Photograph from an automated digital microscope: urine filter membrane, 4× objective.
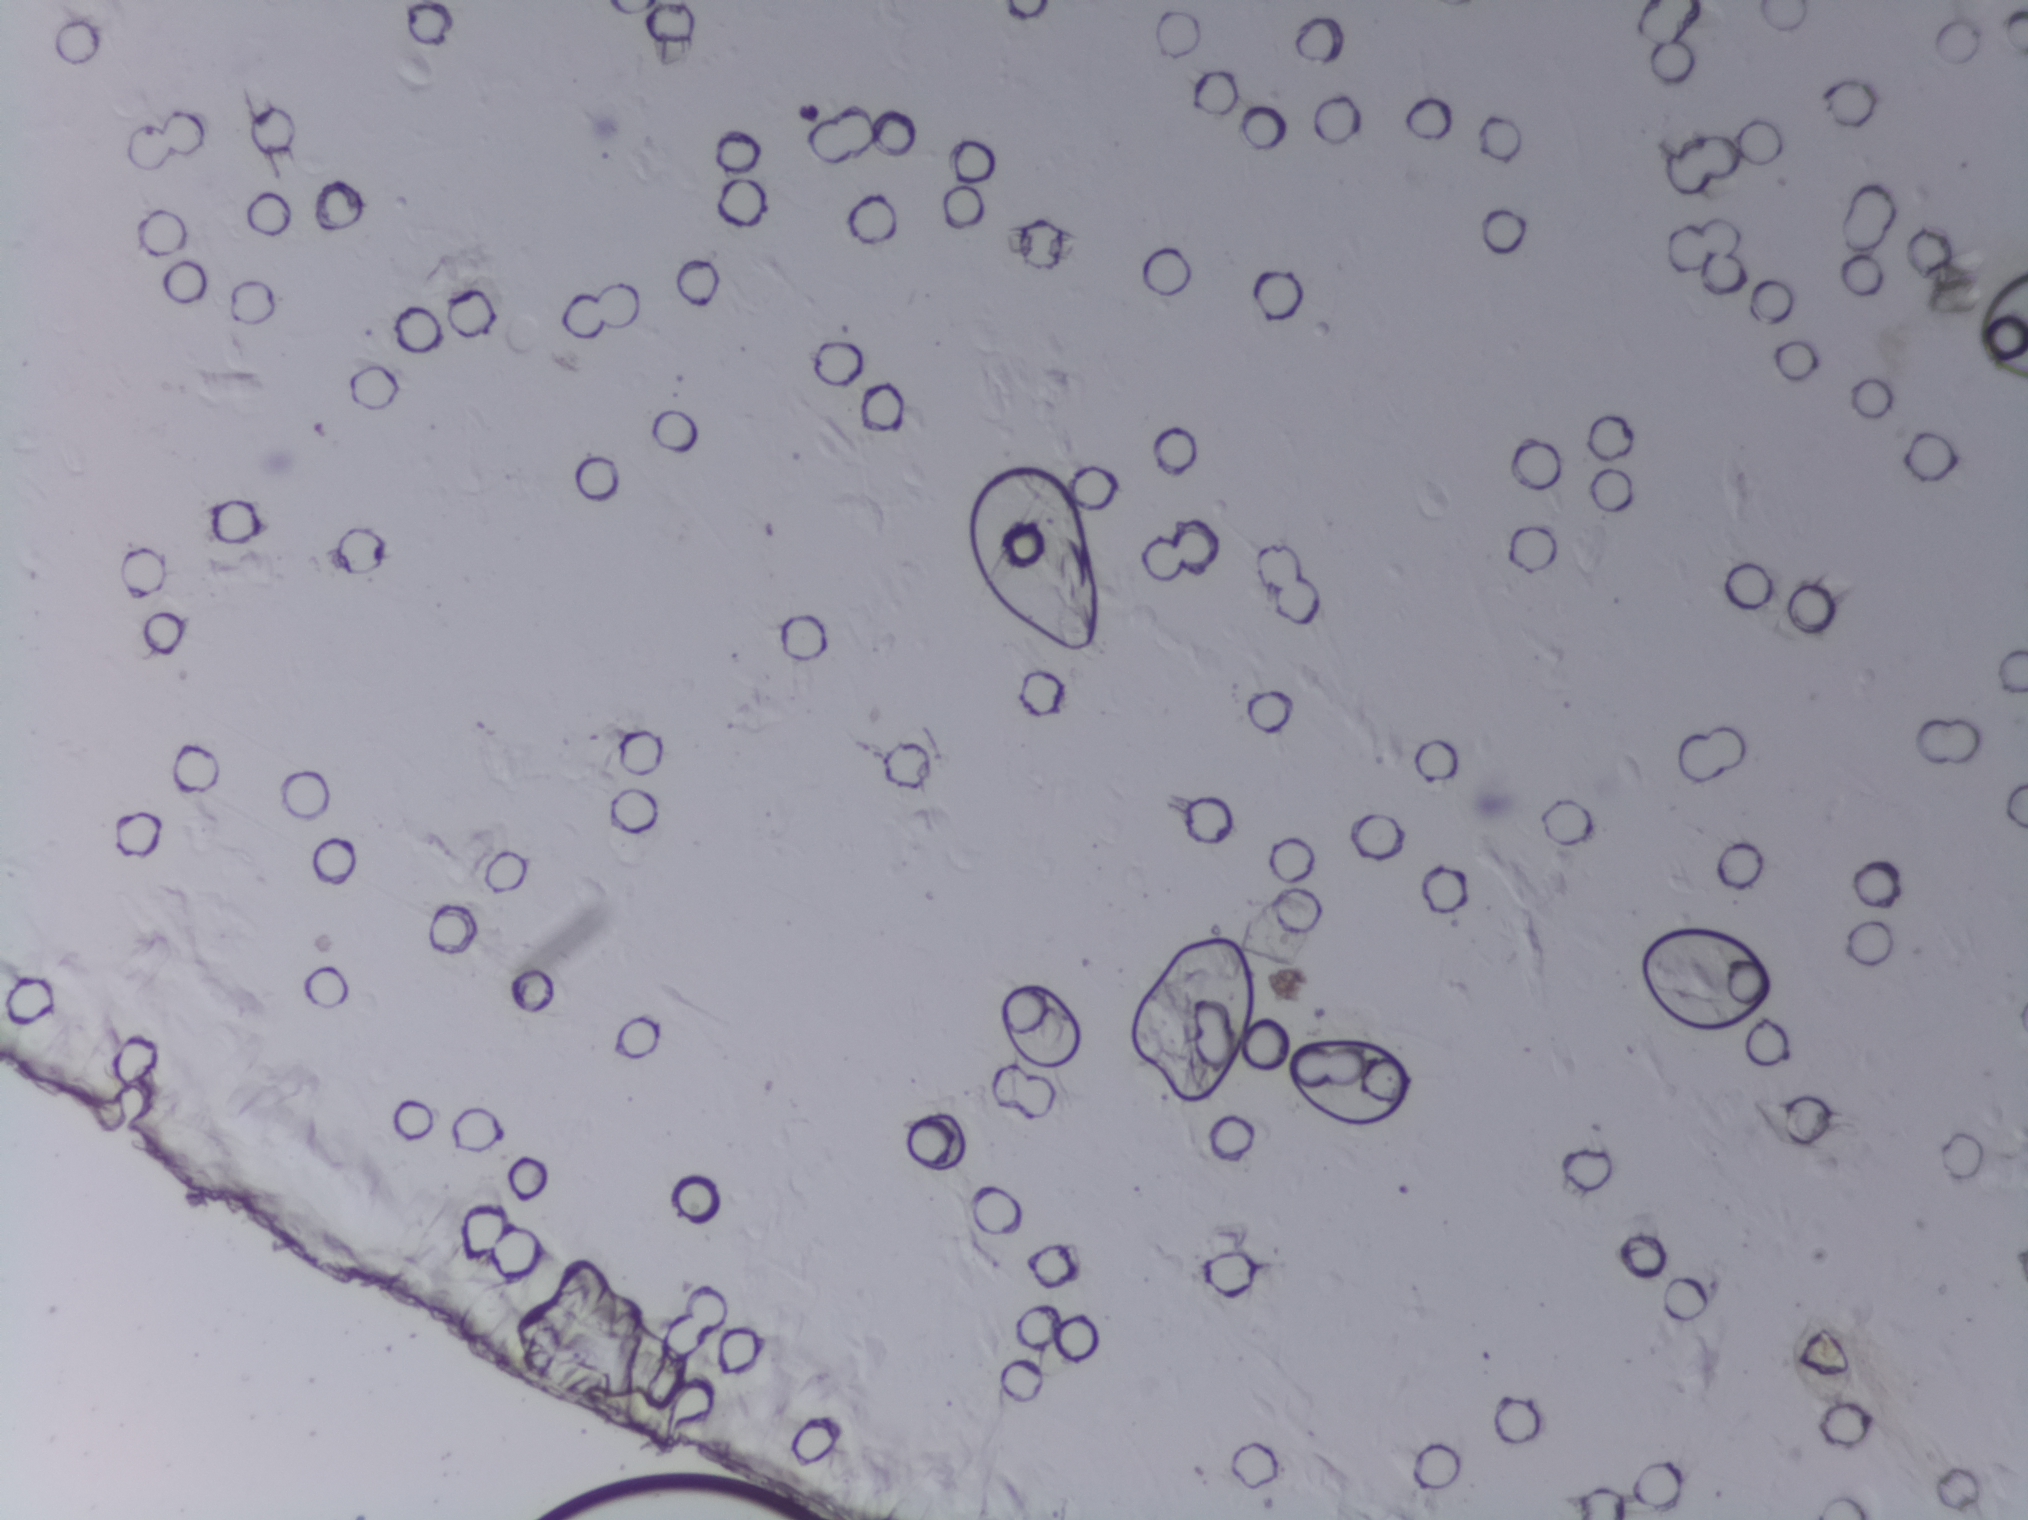
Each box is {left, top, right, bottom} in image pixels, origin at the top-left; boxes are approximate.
Schistosoma eggs: none outlined.